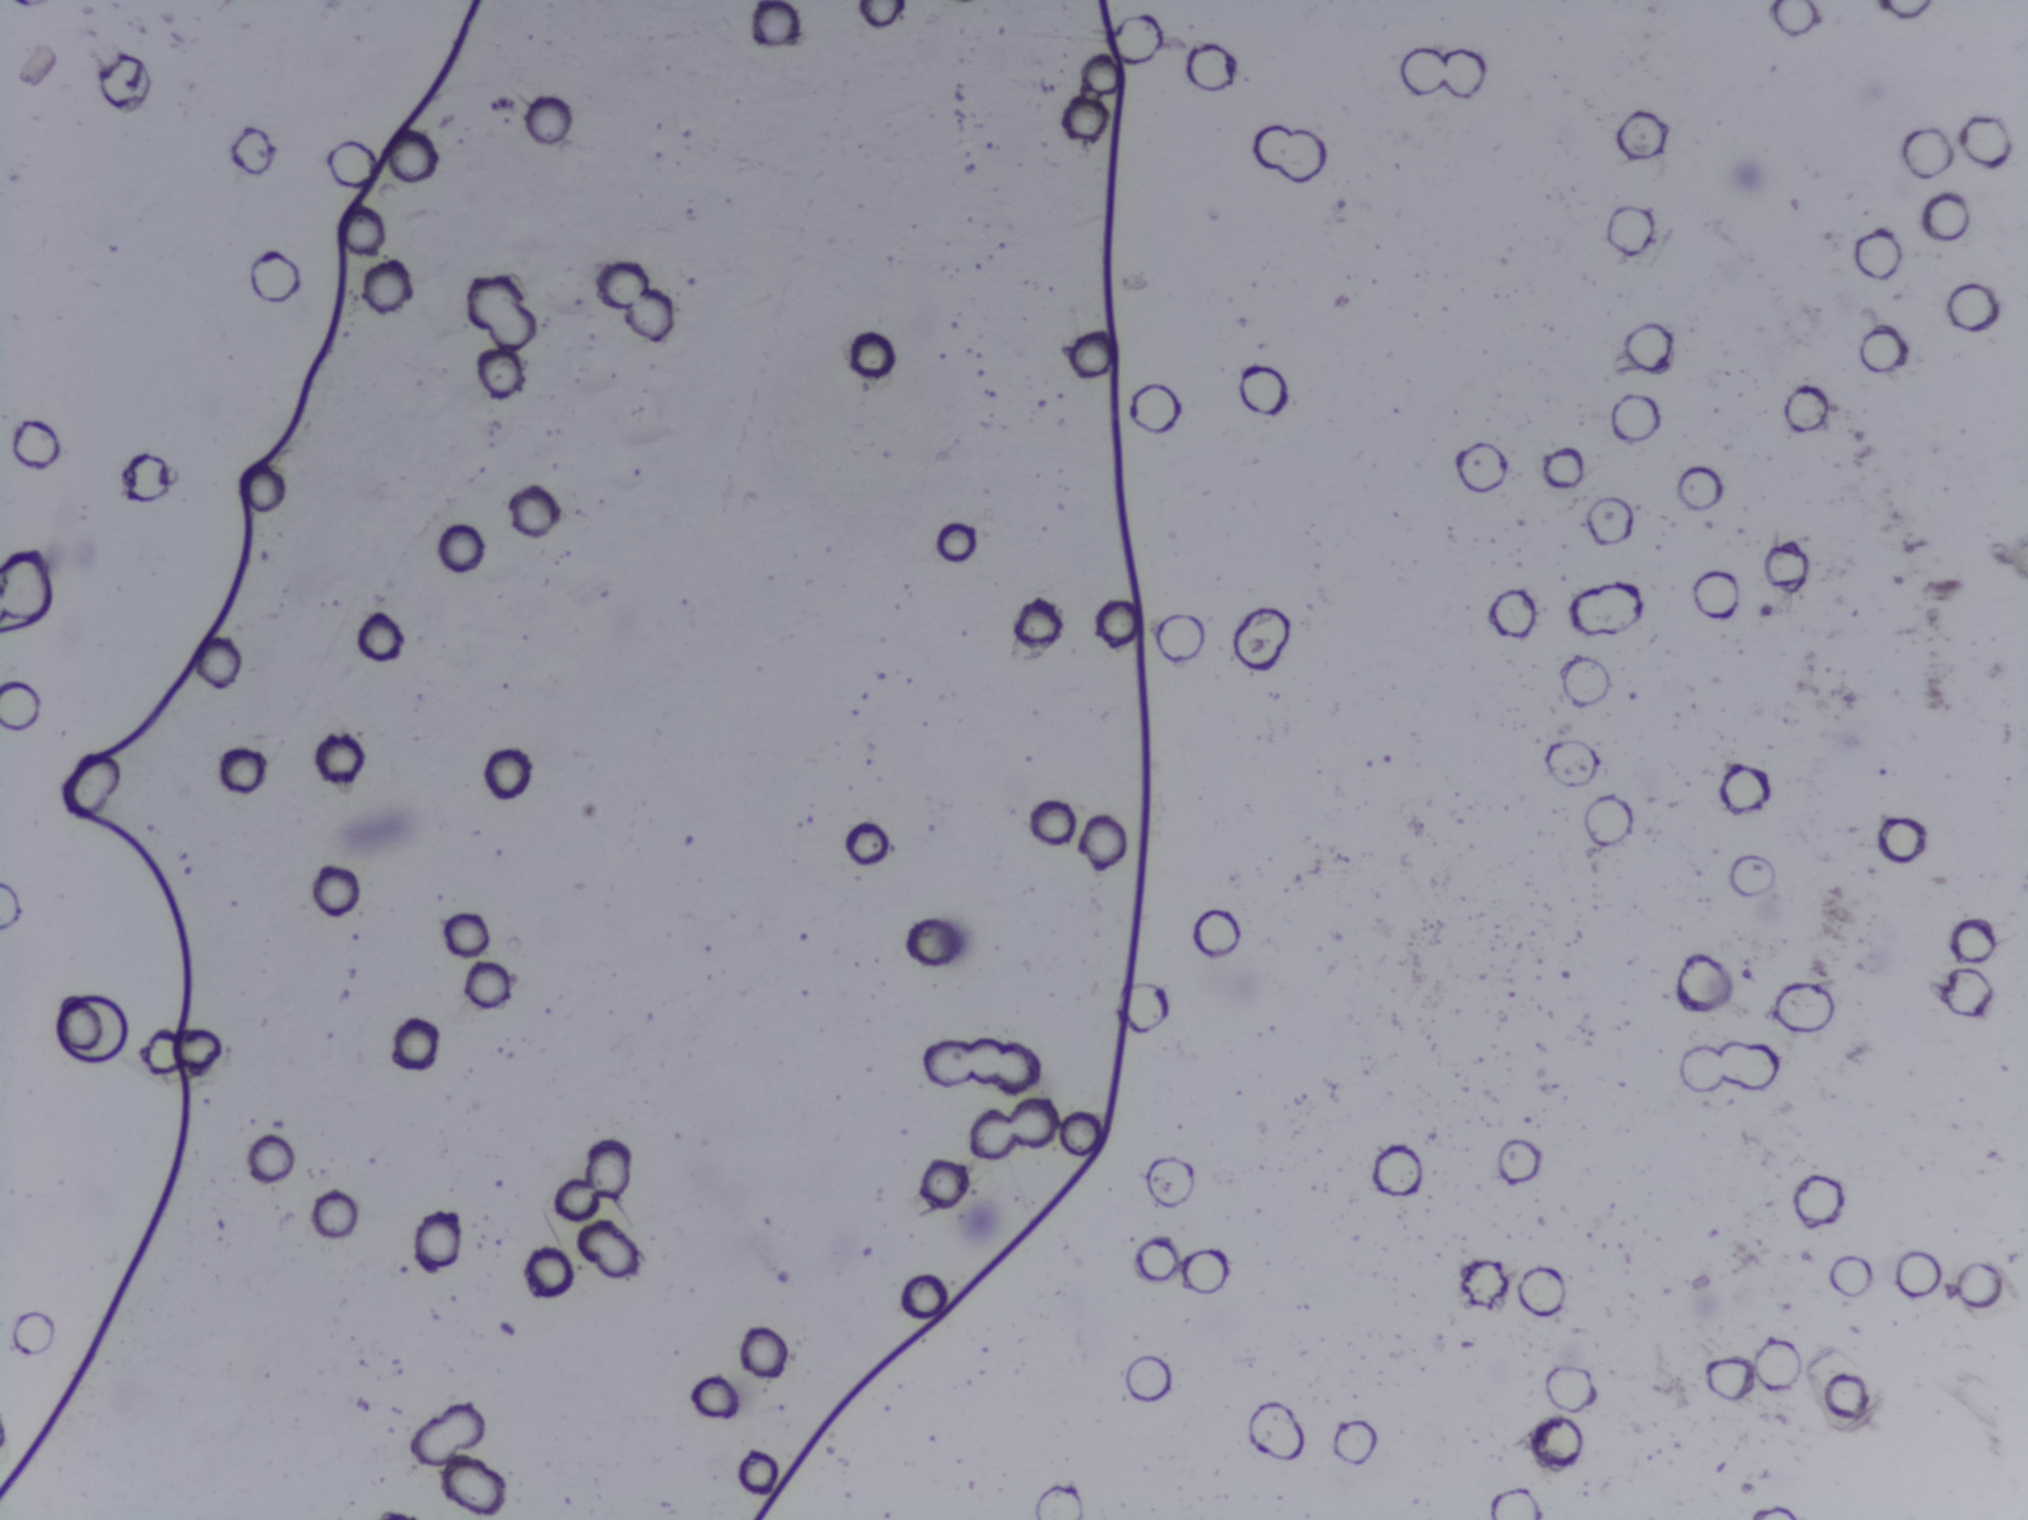
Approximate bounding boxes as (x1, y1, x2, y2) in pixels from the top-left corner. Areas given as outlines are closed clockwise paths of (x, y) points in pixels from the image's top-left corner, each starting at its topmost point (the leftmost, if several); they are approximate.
Schistosoma eggs: none outlined.
Photomicrograph of a urine filtration membrane, 4× objective.